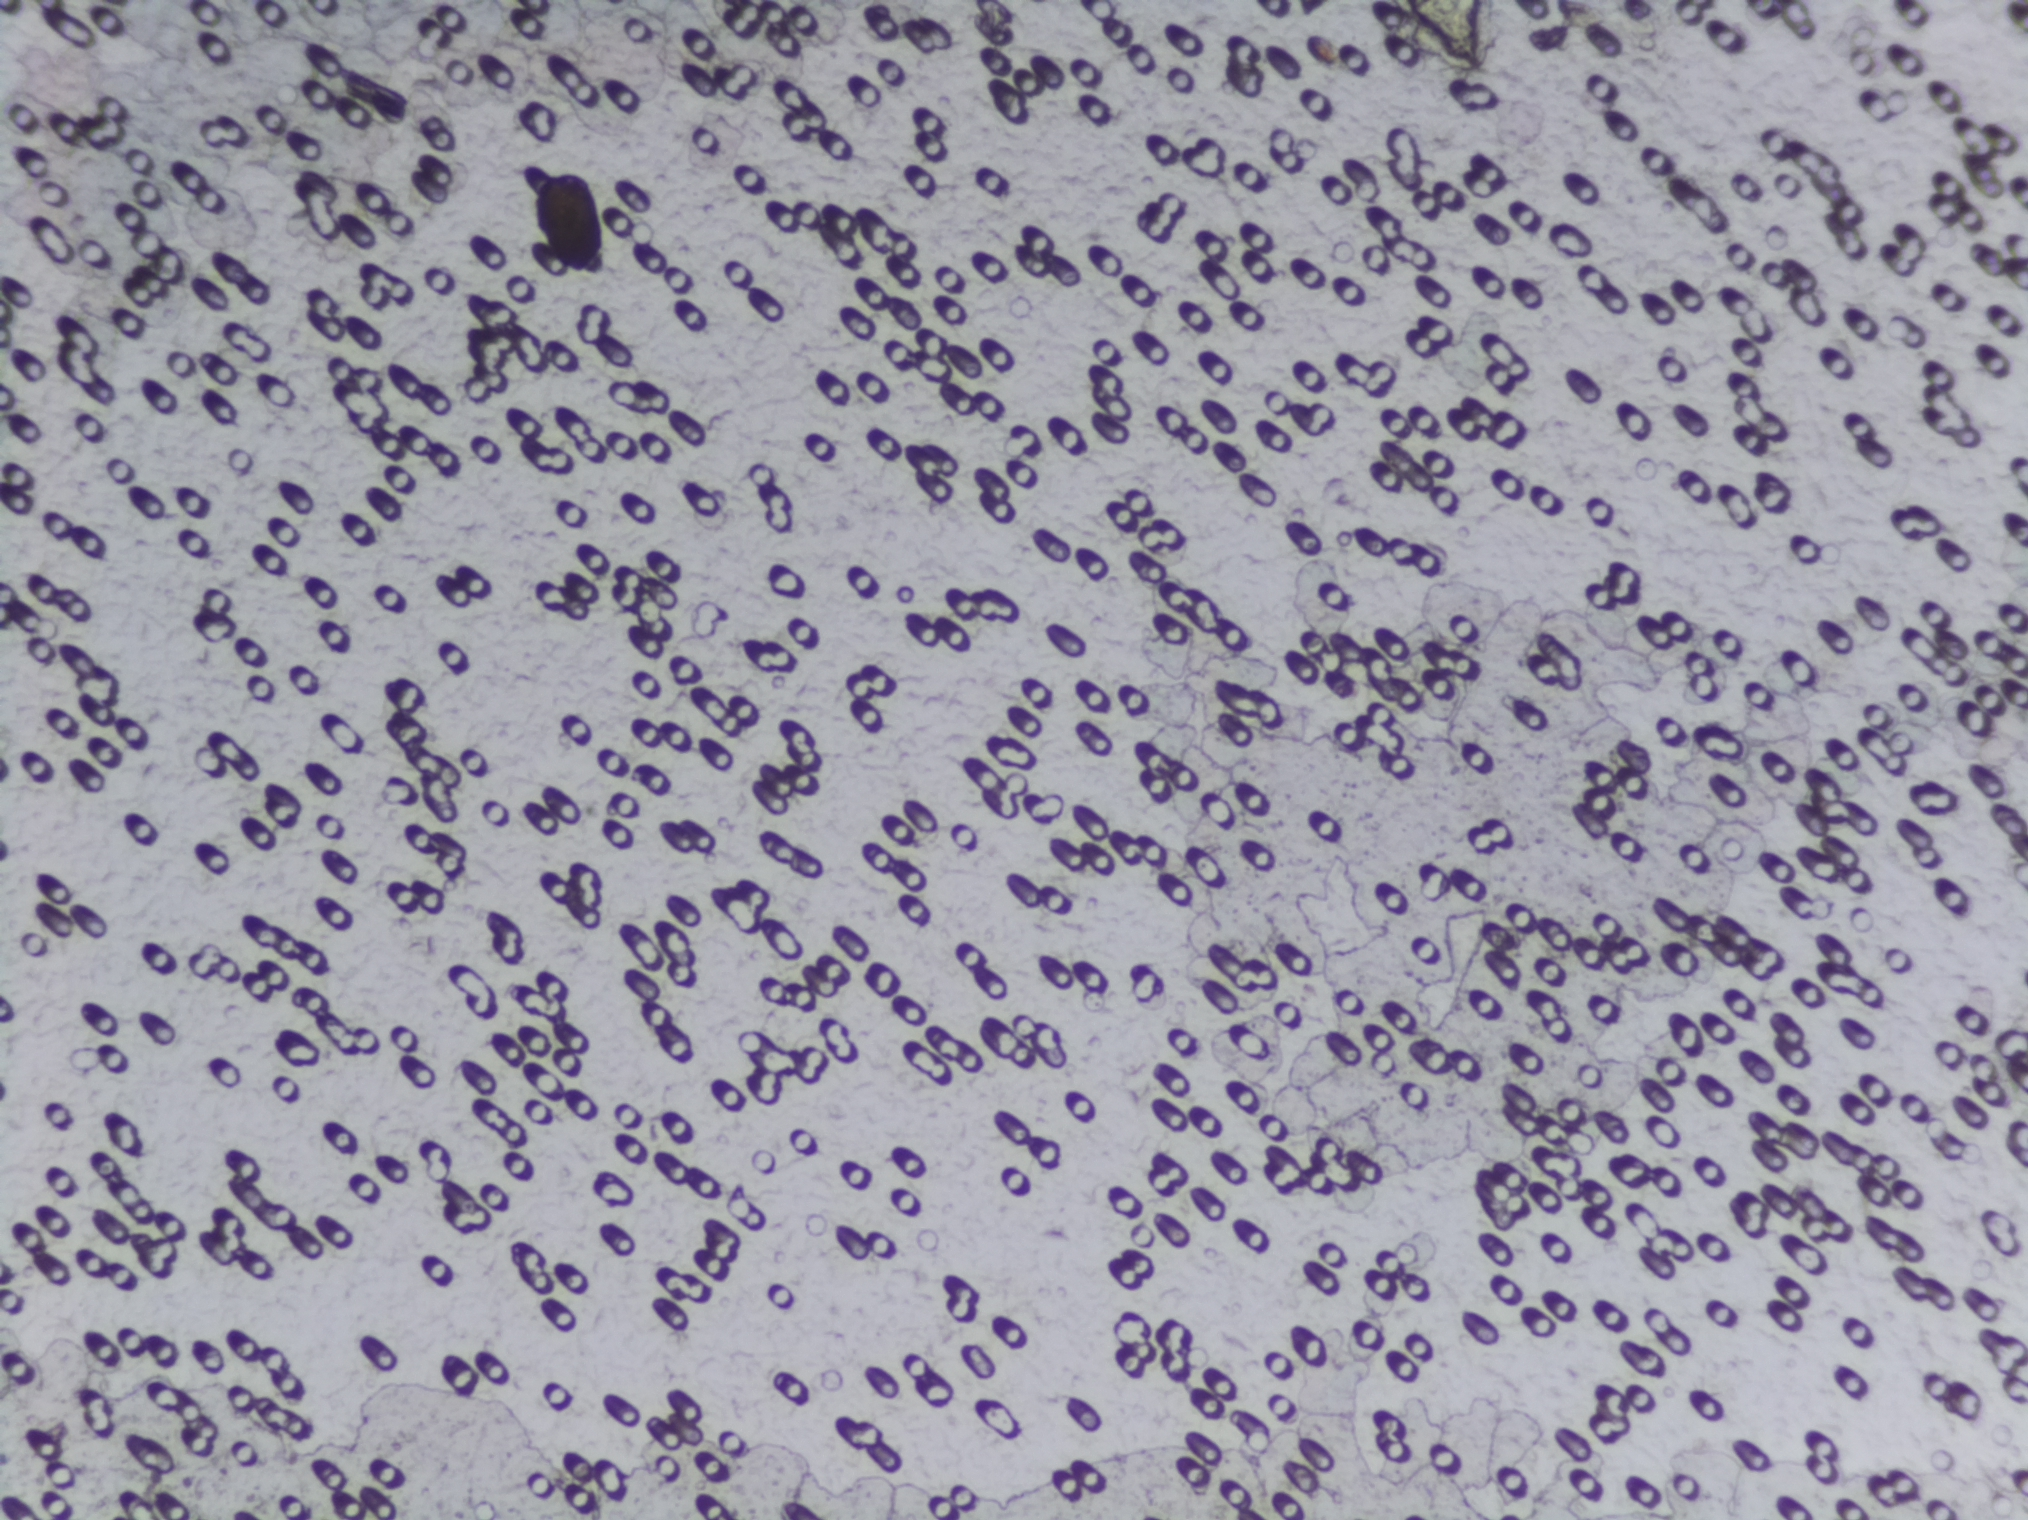
Photograph from an automated digital microscope: urine filter membrane, 4× objective.
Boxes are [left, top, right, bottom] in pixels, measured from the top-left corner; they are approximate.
Schistosoma eggs, outlined areas: [1370, 0, 1522, 81] (reaching the top edge of the frame). Eggs that touch can end up inside the same outlined area.